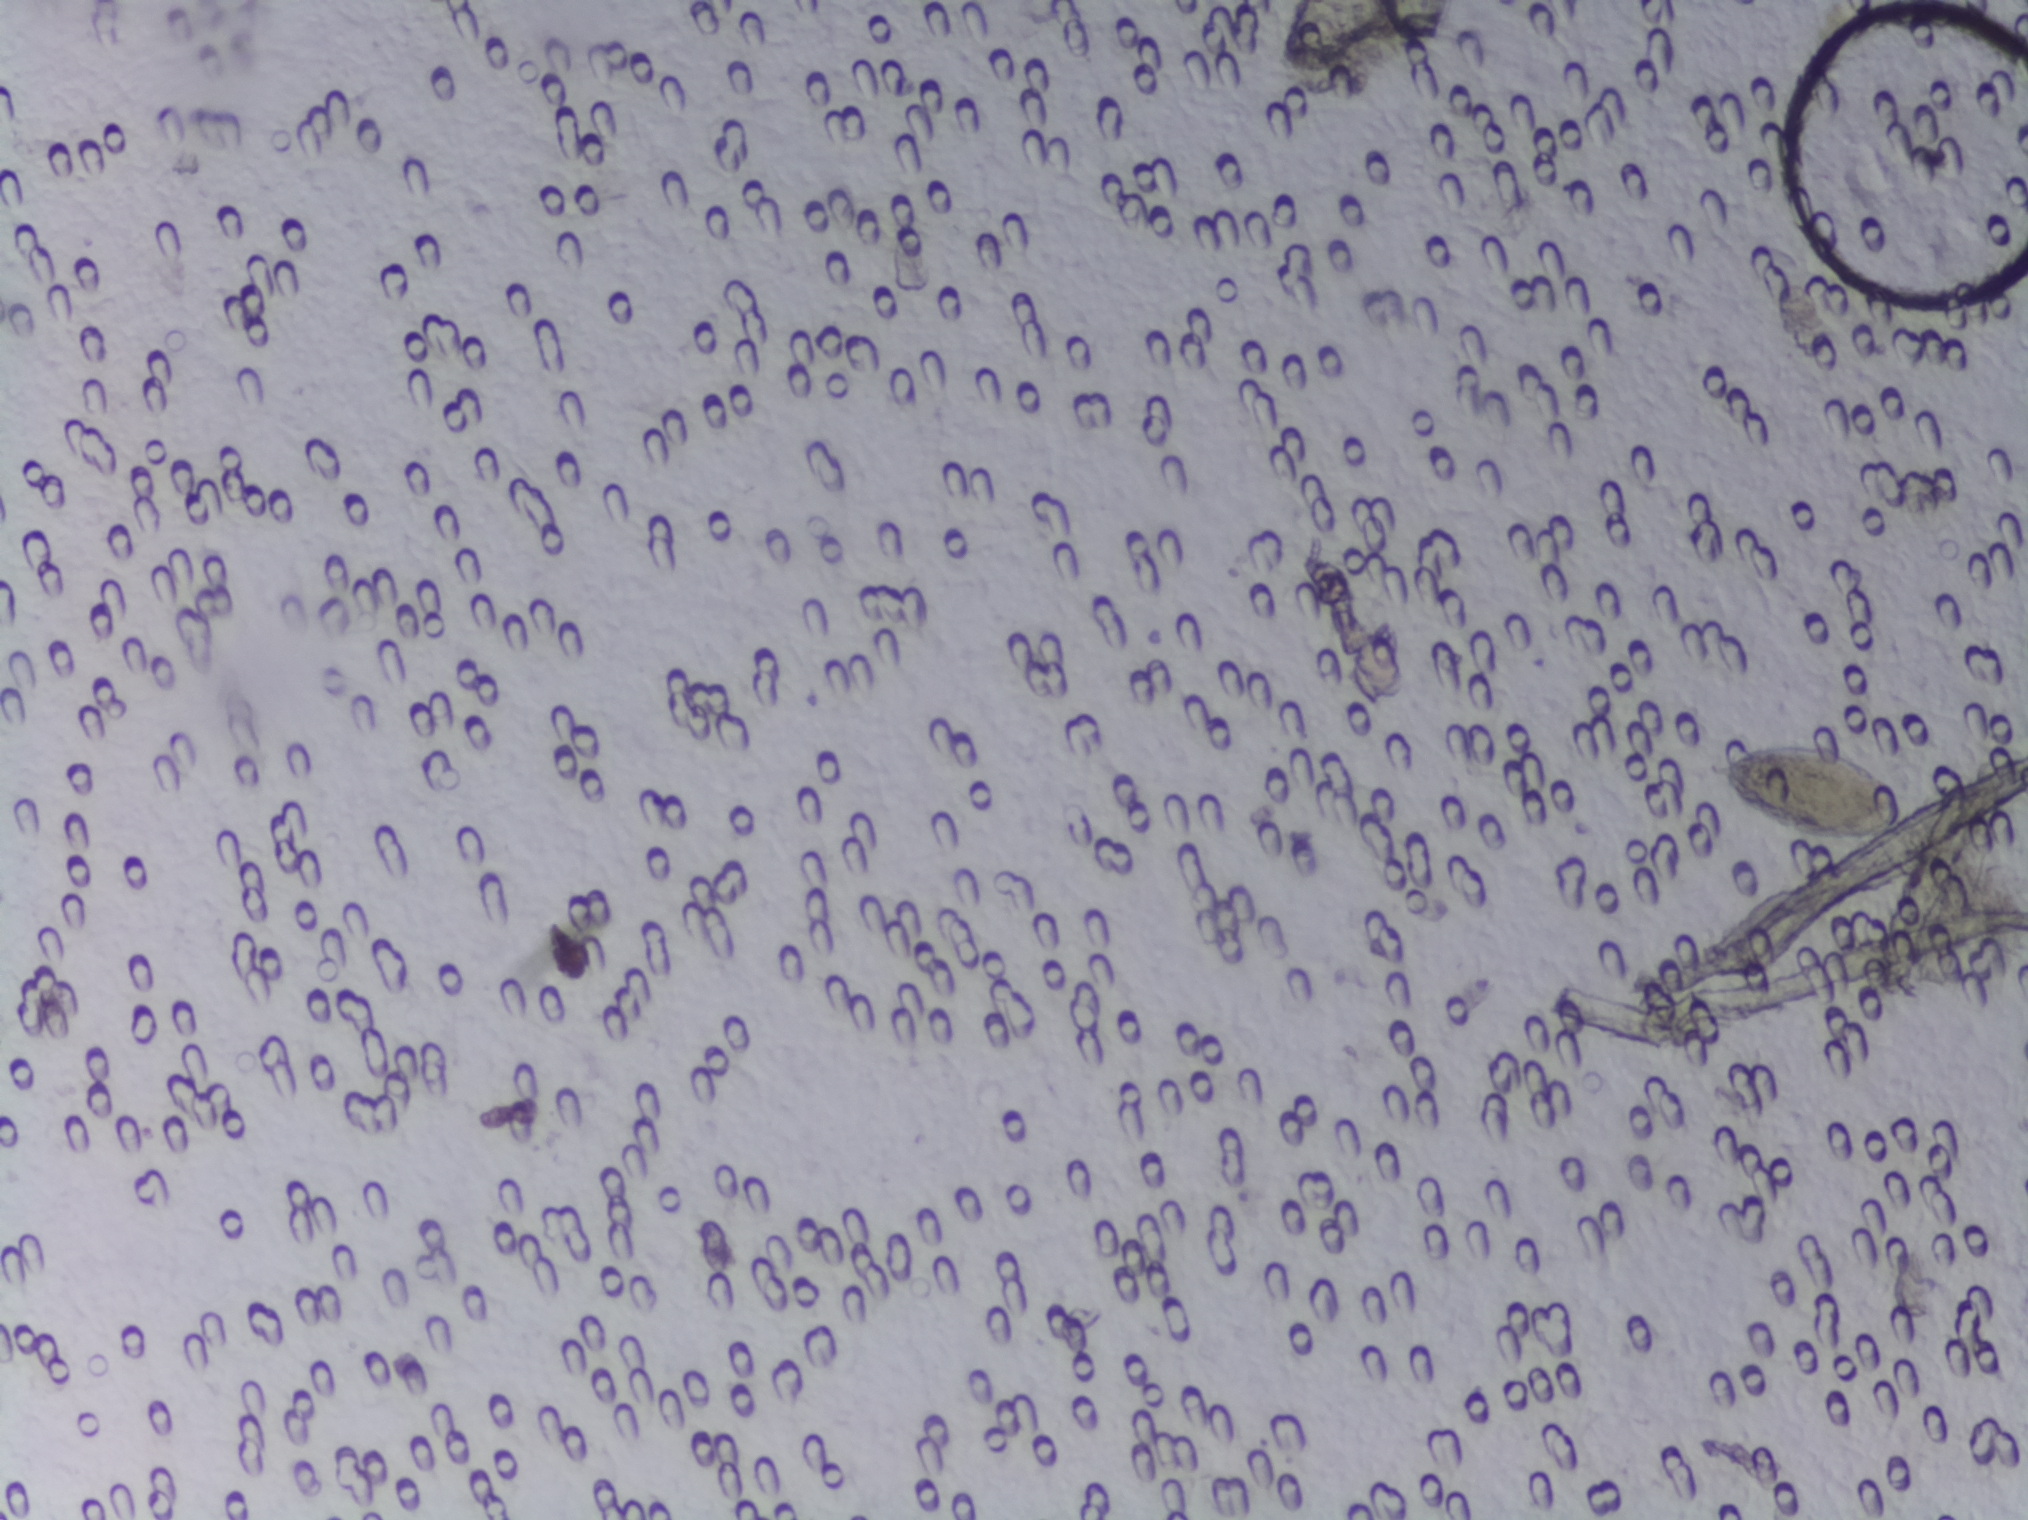
Urine filtration membrane under a 4× objective, photographed by an automated digital microscope.
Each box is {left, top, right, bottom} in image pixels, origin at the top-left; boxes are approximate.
Two areas of this image are outlined as Schistosoma eggs, from left to right: {1275, 0, 1459, 88} (reaching the top edge of the frame) and {1695, 719, 1911, 841}. A single outlined area may contain several eggs. A marked egg may occasionally be S. mansoni rather than S. haematobium.